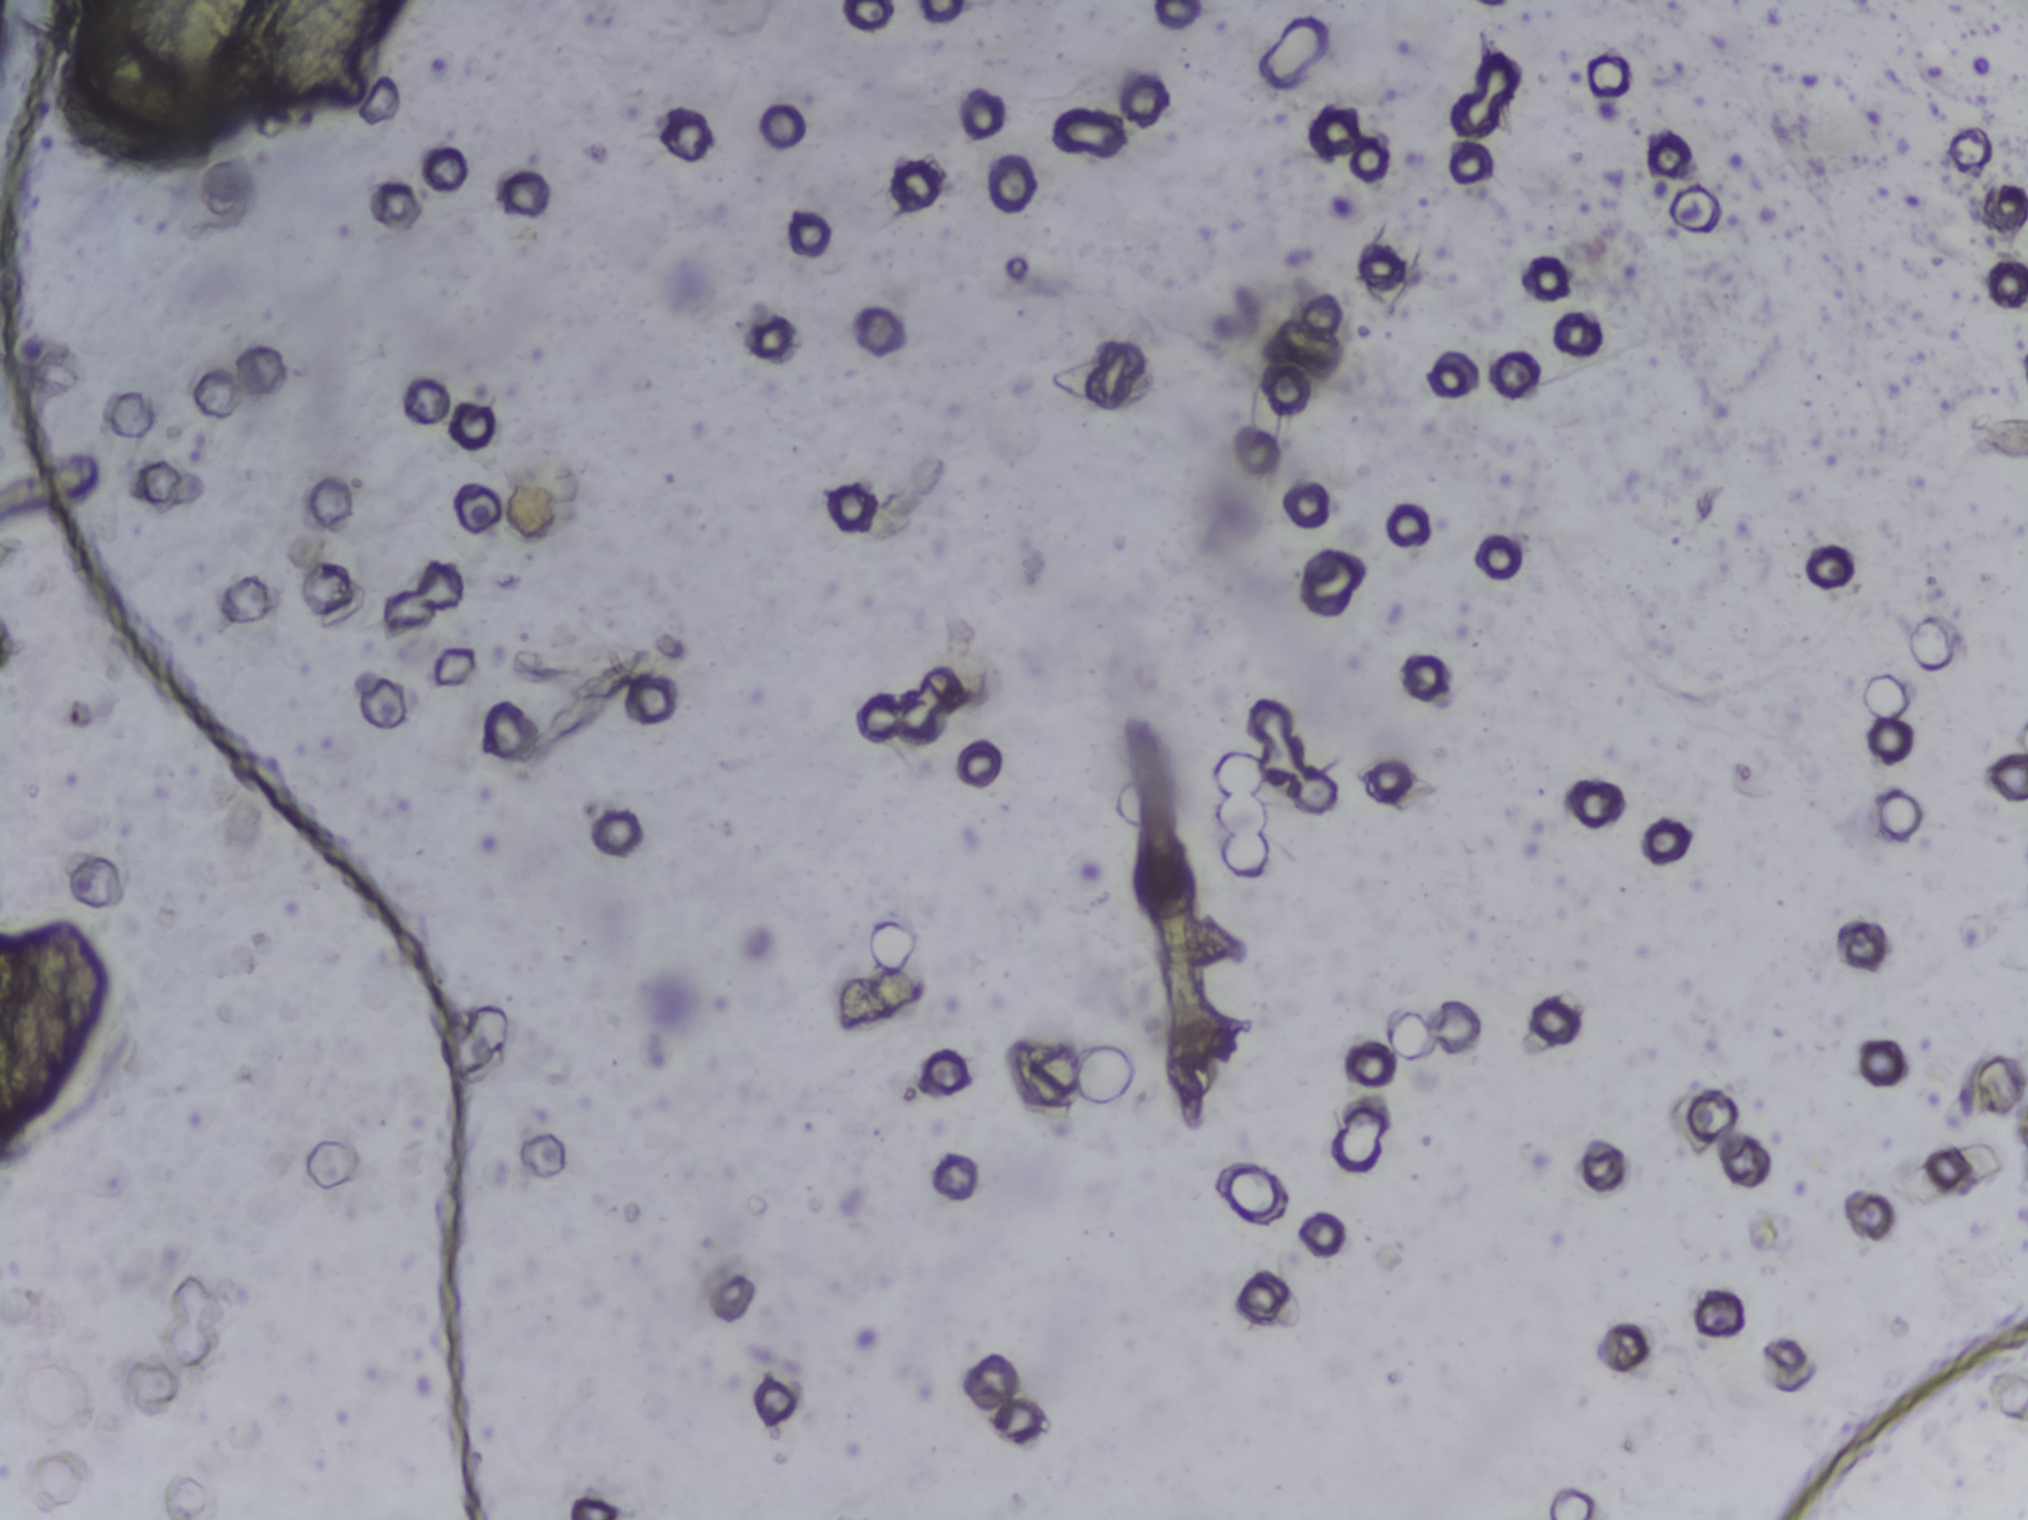
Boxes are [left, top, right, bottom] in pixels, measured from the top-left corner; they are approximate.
Schistosoma eggs: none outlined.
Urine filter membrane photographed through a 4× microscope objective.